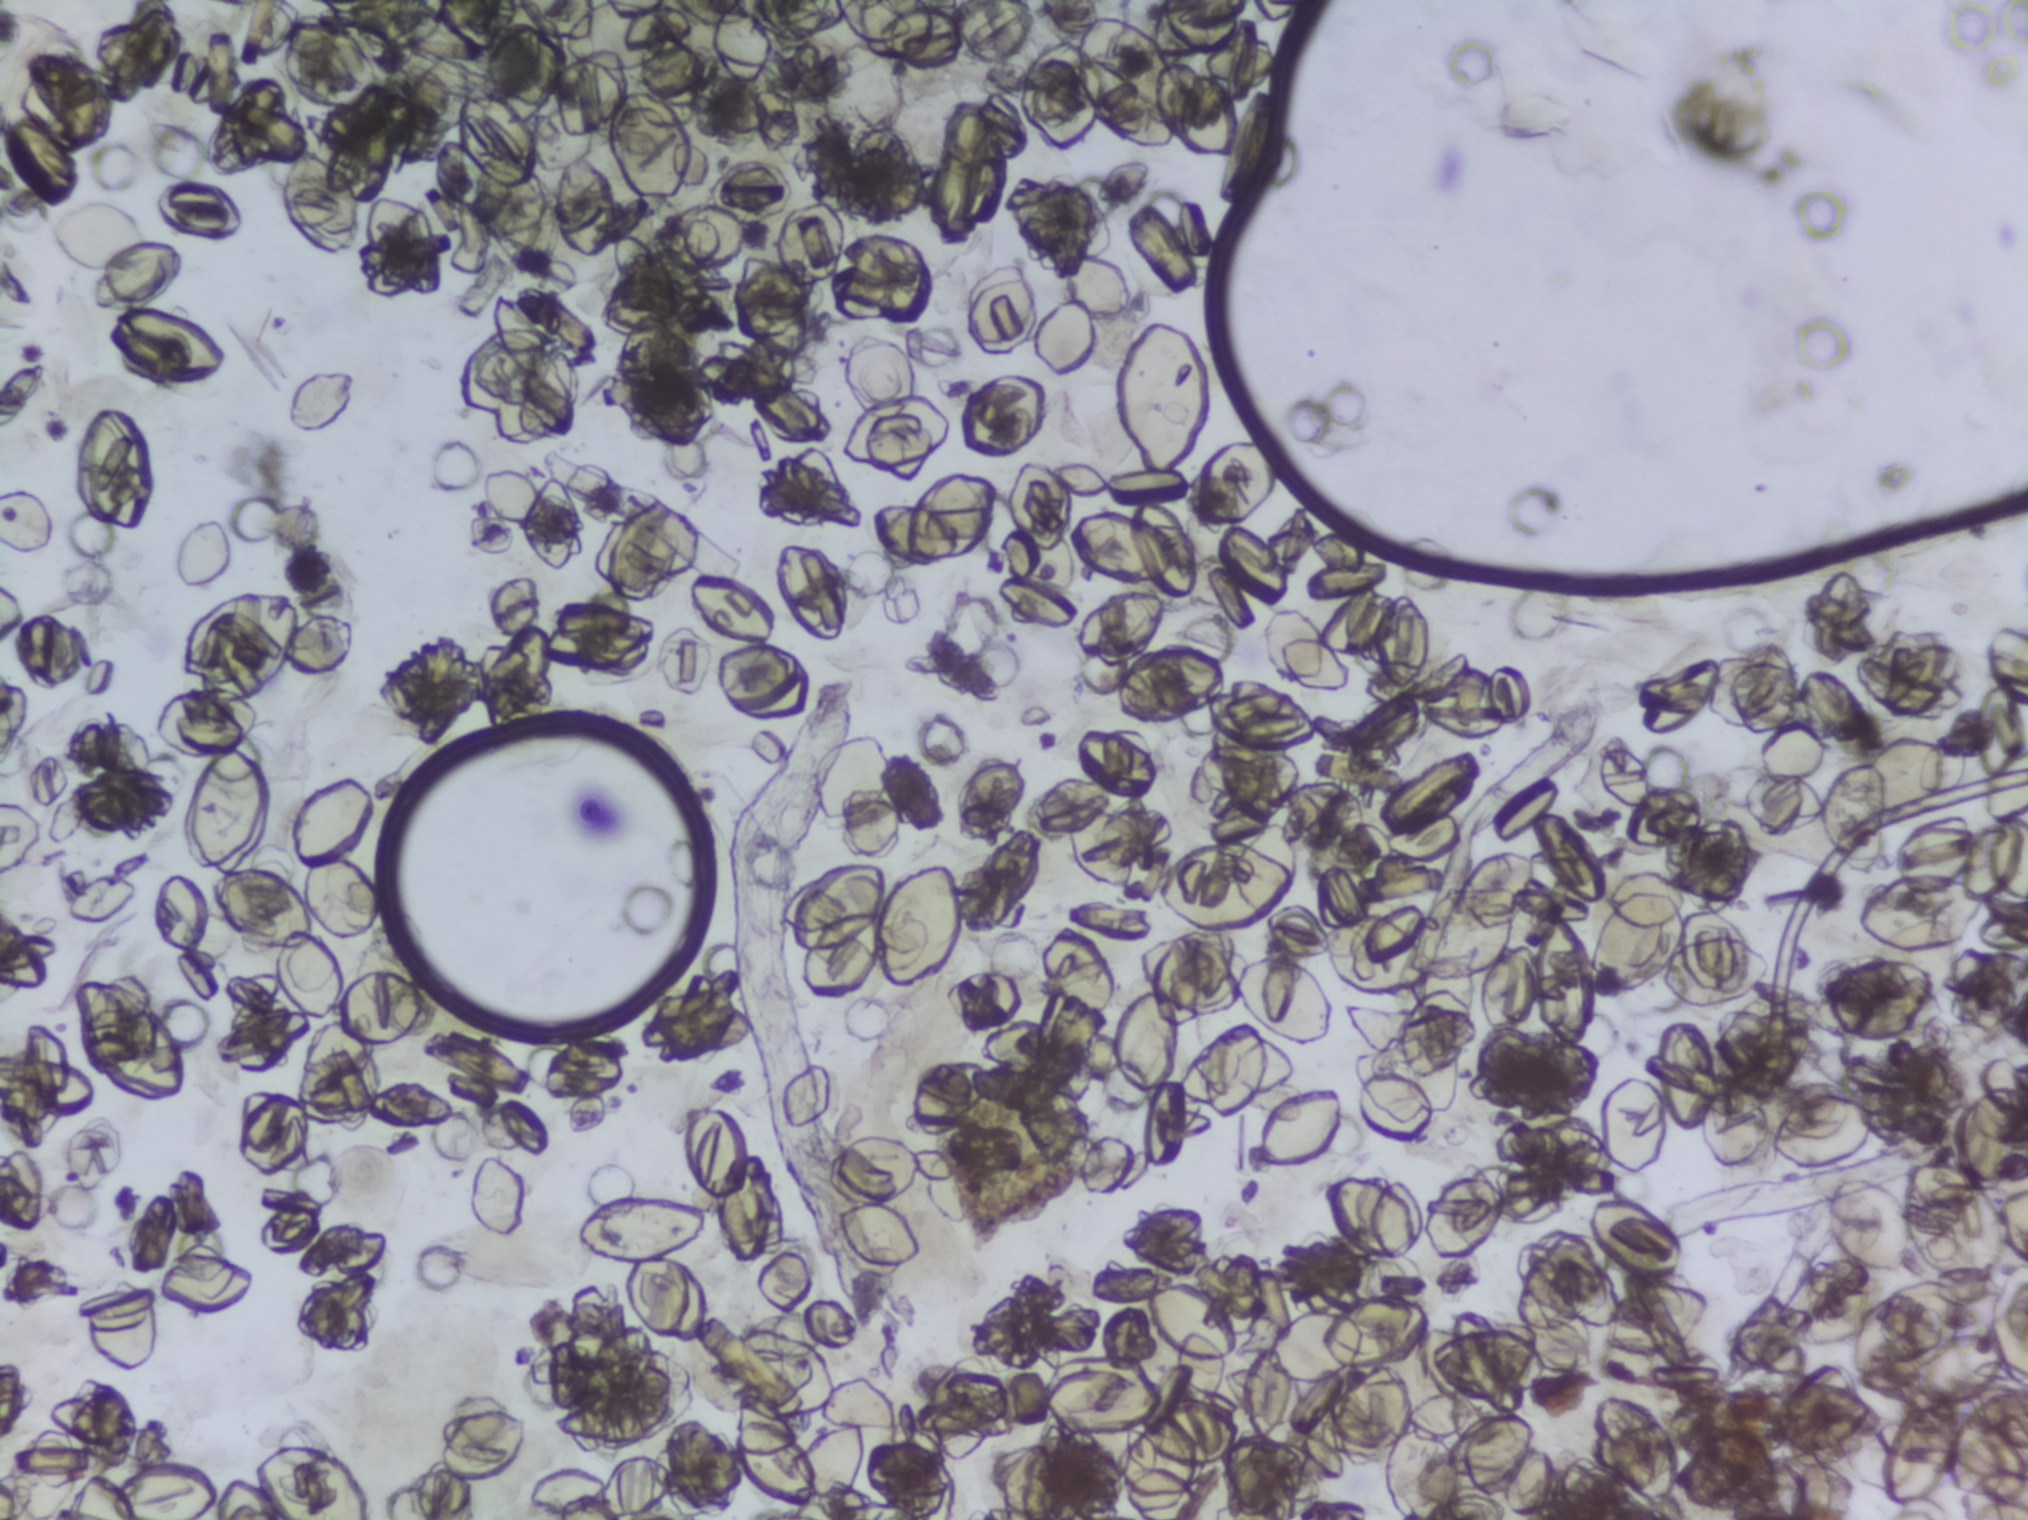
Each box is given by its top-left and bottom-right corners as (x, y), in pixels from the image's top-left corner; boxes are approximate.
Schistosoma eggs: none outlined.
Microscope photograph (4× objective) of a membrane that a urine sample was filtered through.